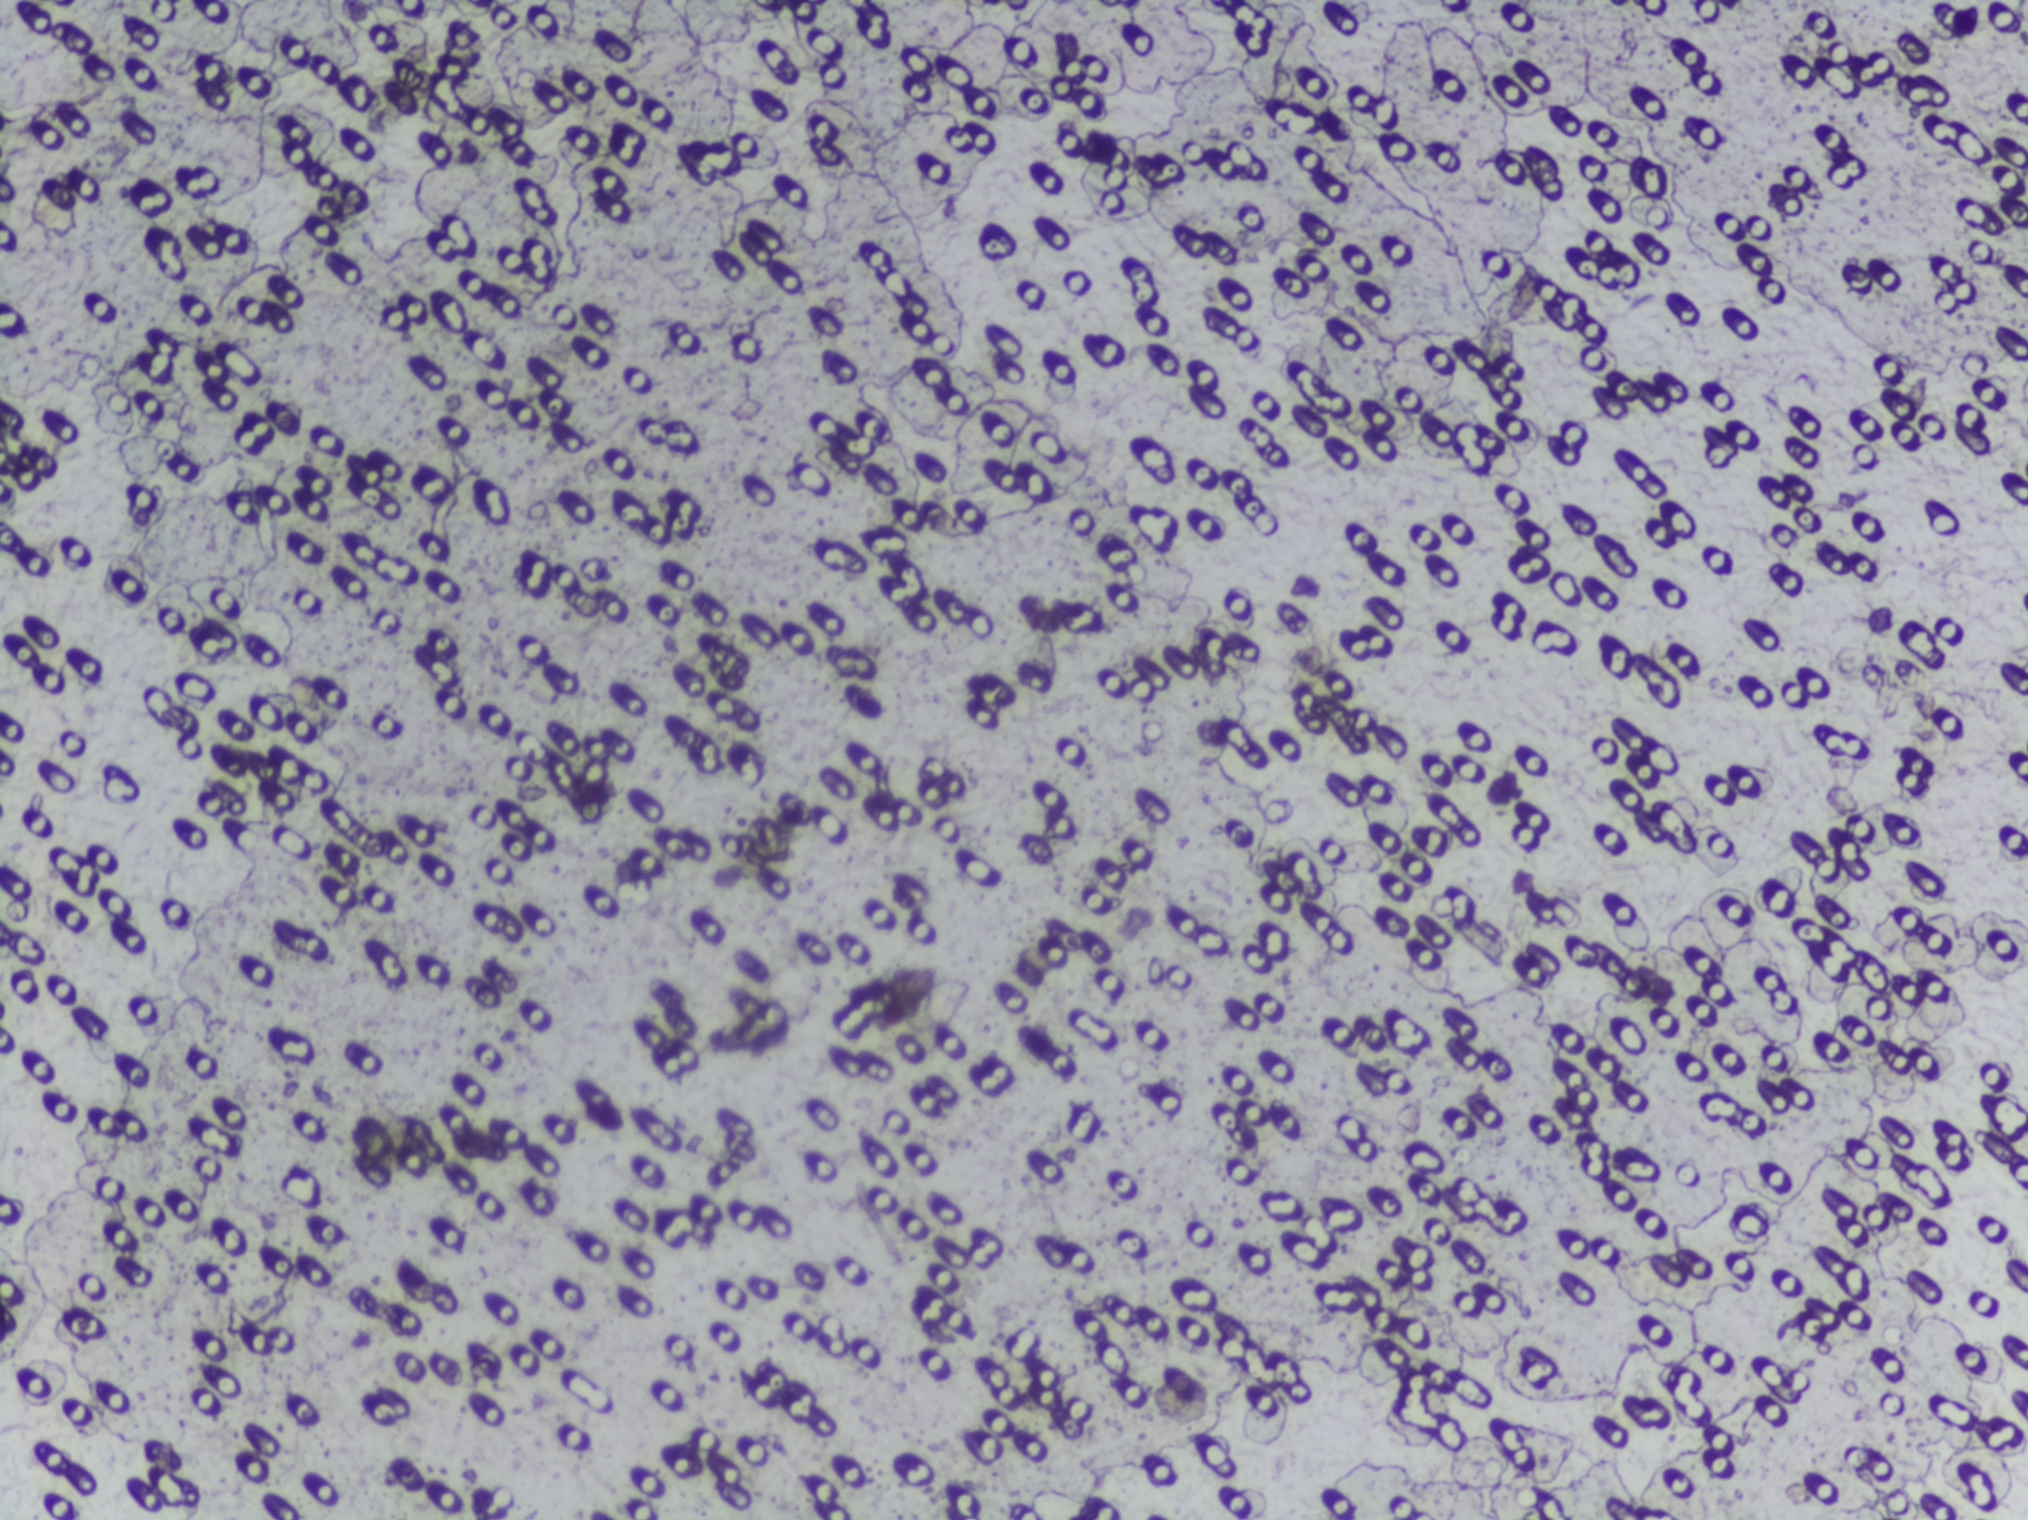
Photograph from an automated digital microscope: urine filter membrane, 4× objective. The field of view is about 1.5 mm × 1.1 mm.
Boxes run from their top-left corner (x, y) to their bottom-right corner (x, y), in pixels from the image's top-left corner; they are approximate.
The expert annotation outlines no Schistosoma egg in this image.